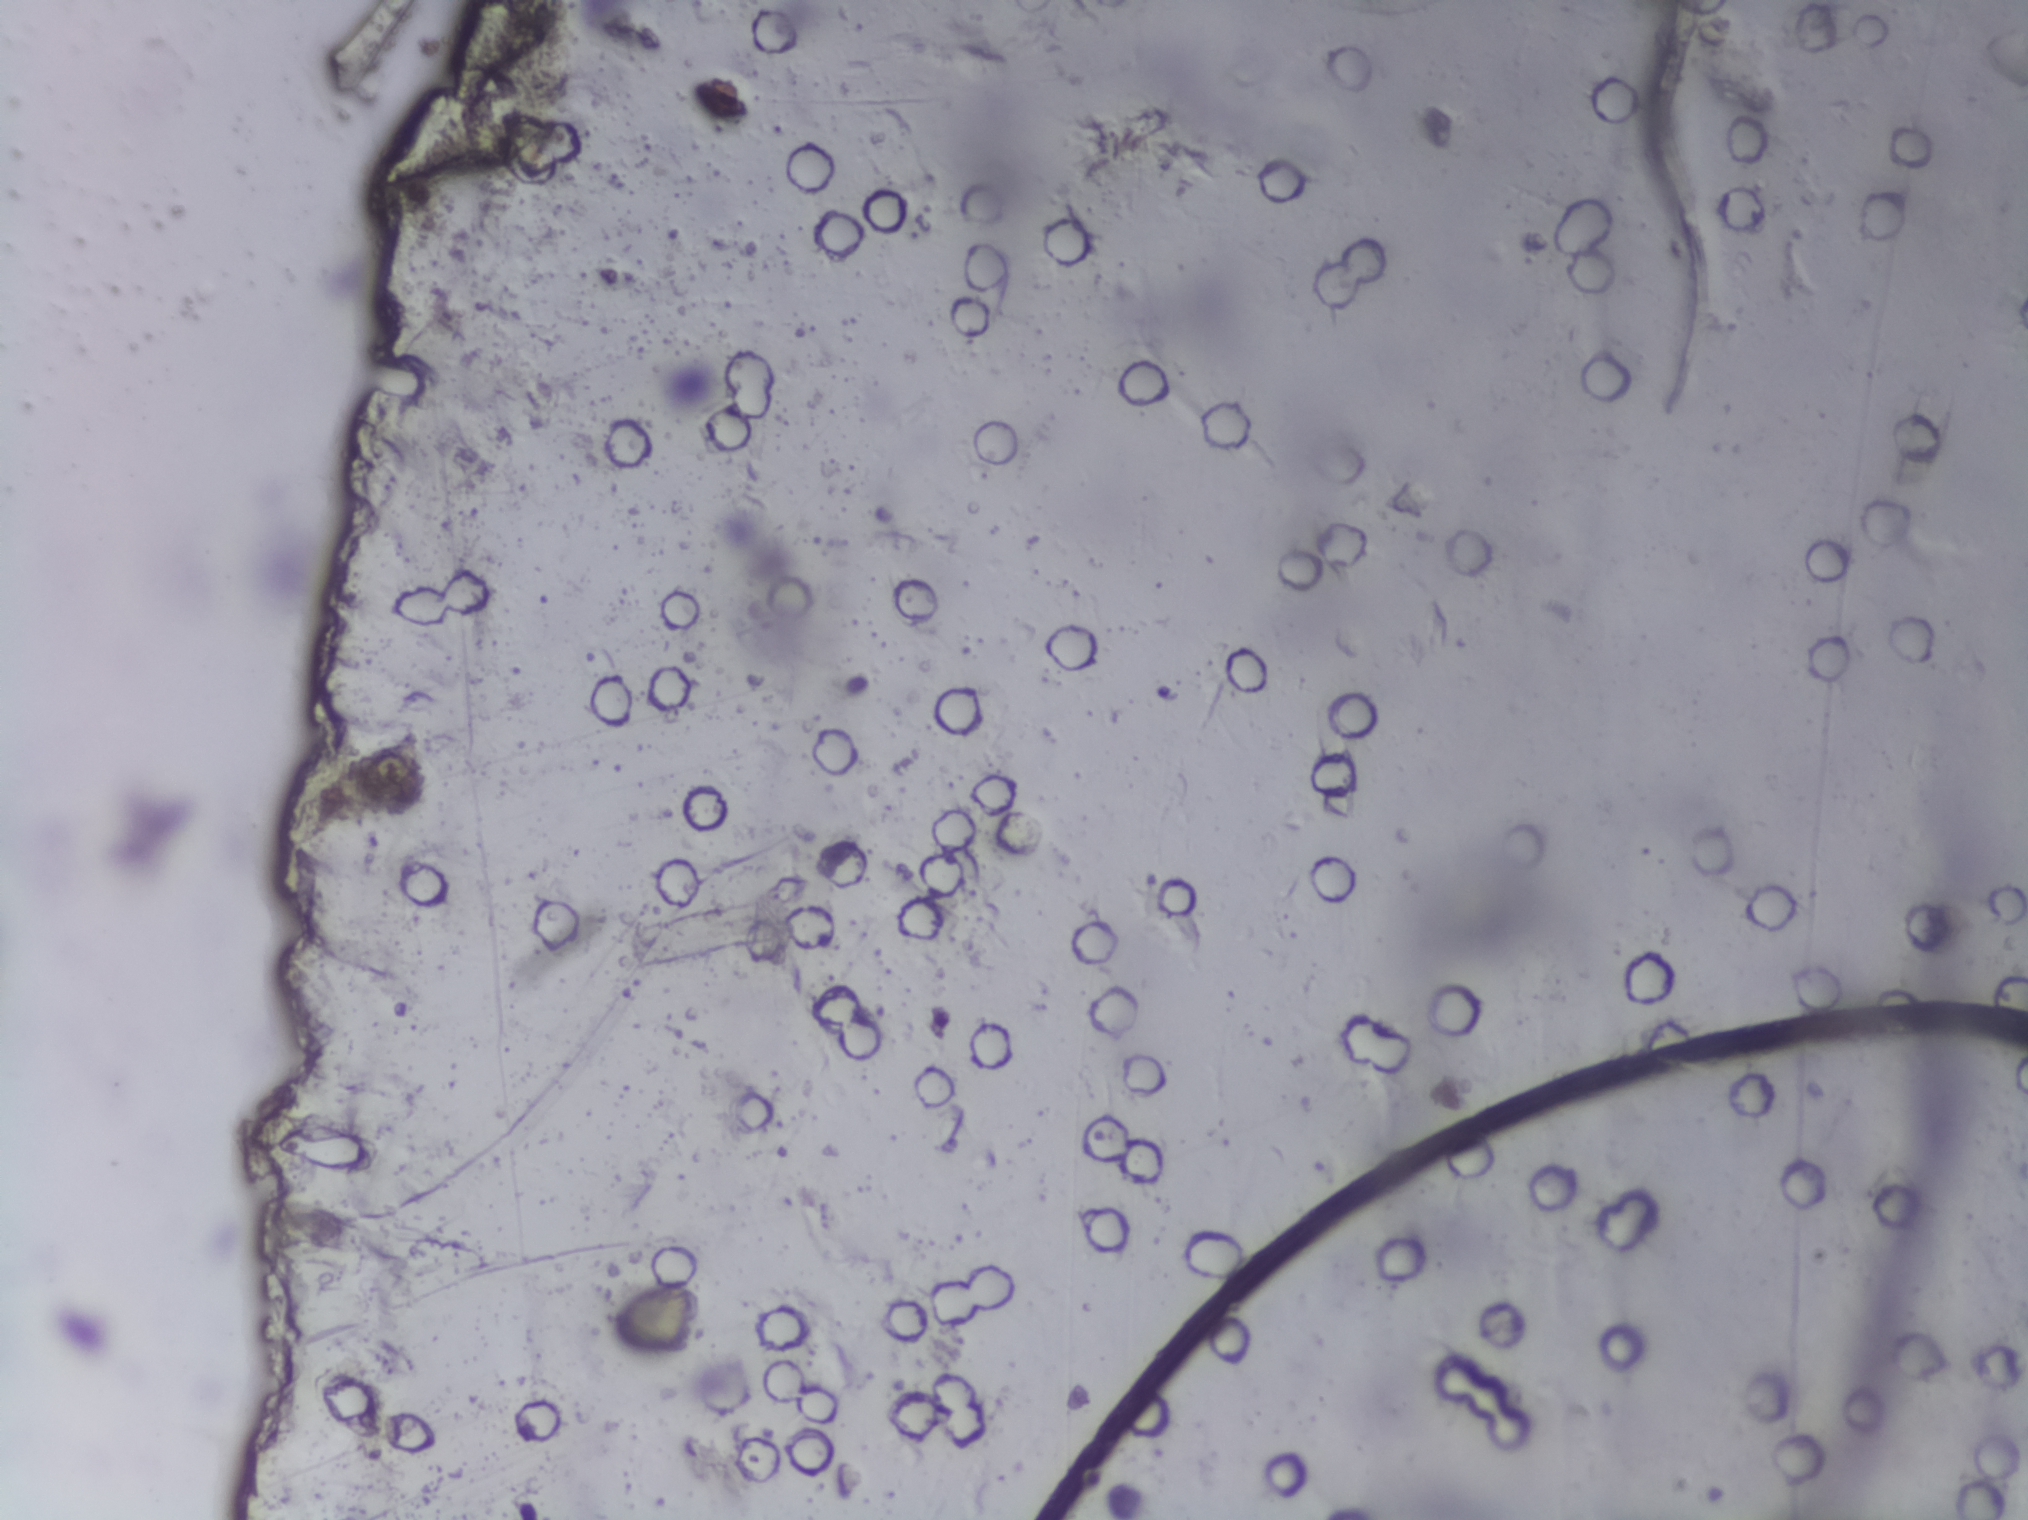
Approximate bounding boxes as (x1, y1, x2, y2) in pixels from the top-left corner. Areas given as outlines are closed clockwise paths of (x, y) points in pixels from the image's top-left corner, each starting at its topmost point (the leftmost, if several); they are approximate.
The expert annotation outlines no Schistosoma egg in this image.
Photograph from an automated digital microscope: urine filter membrane, 4× objective.